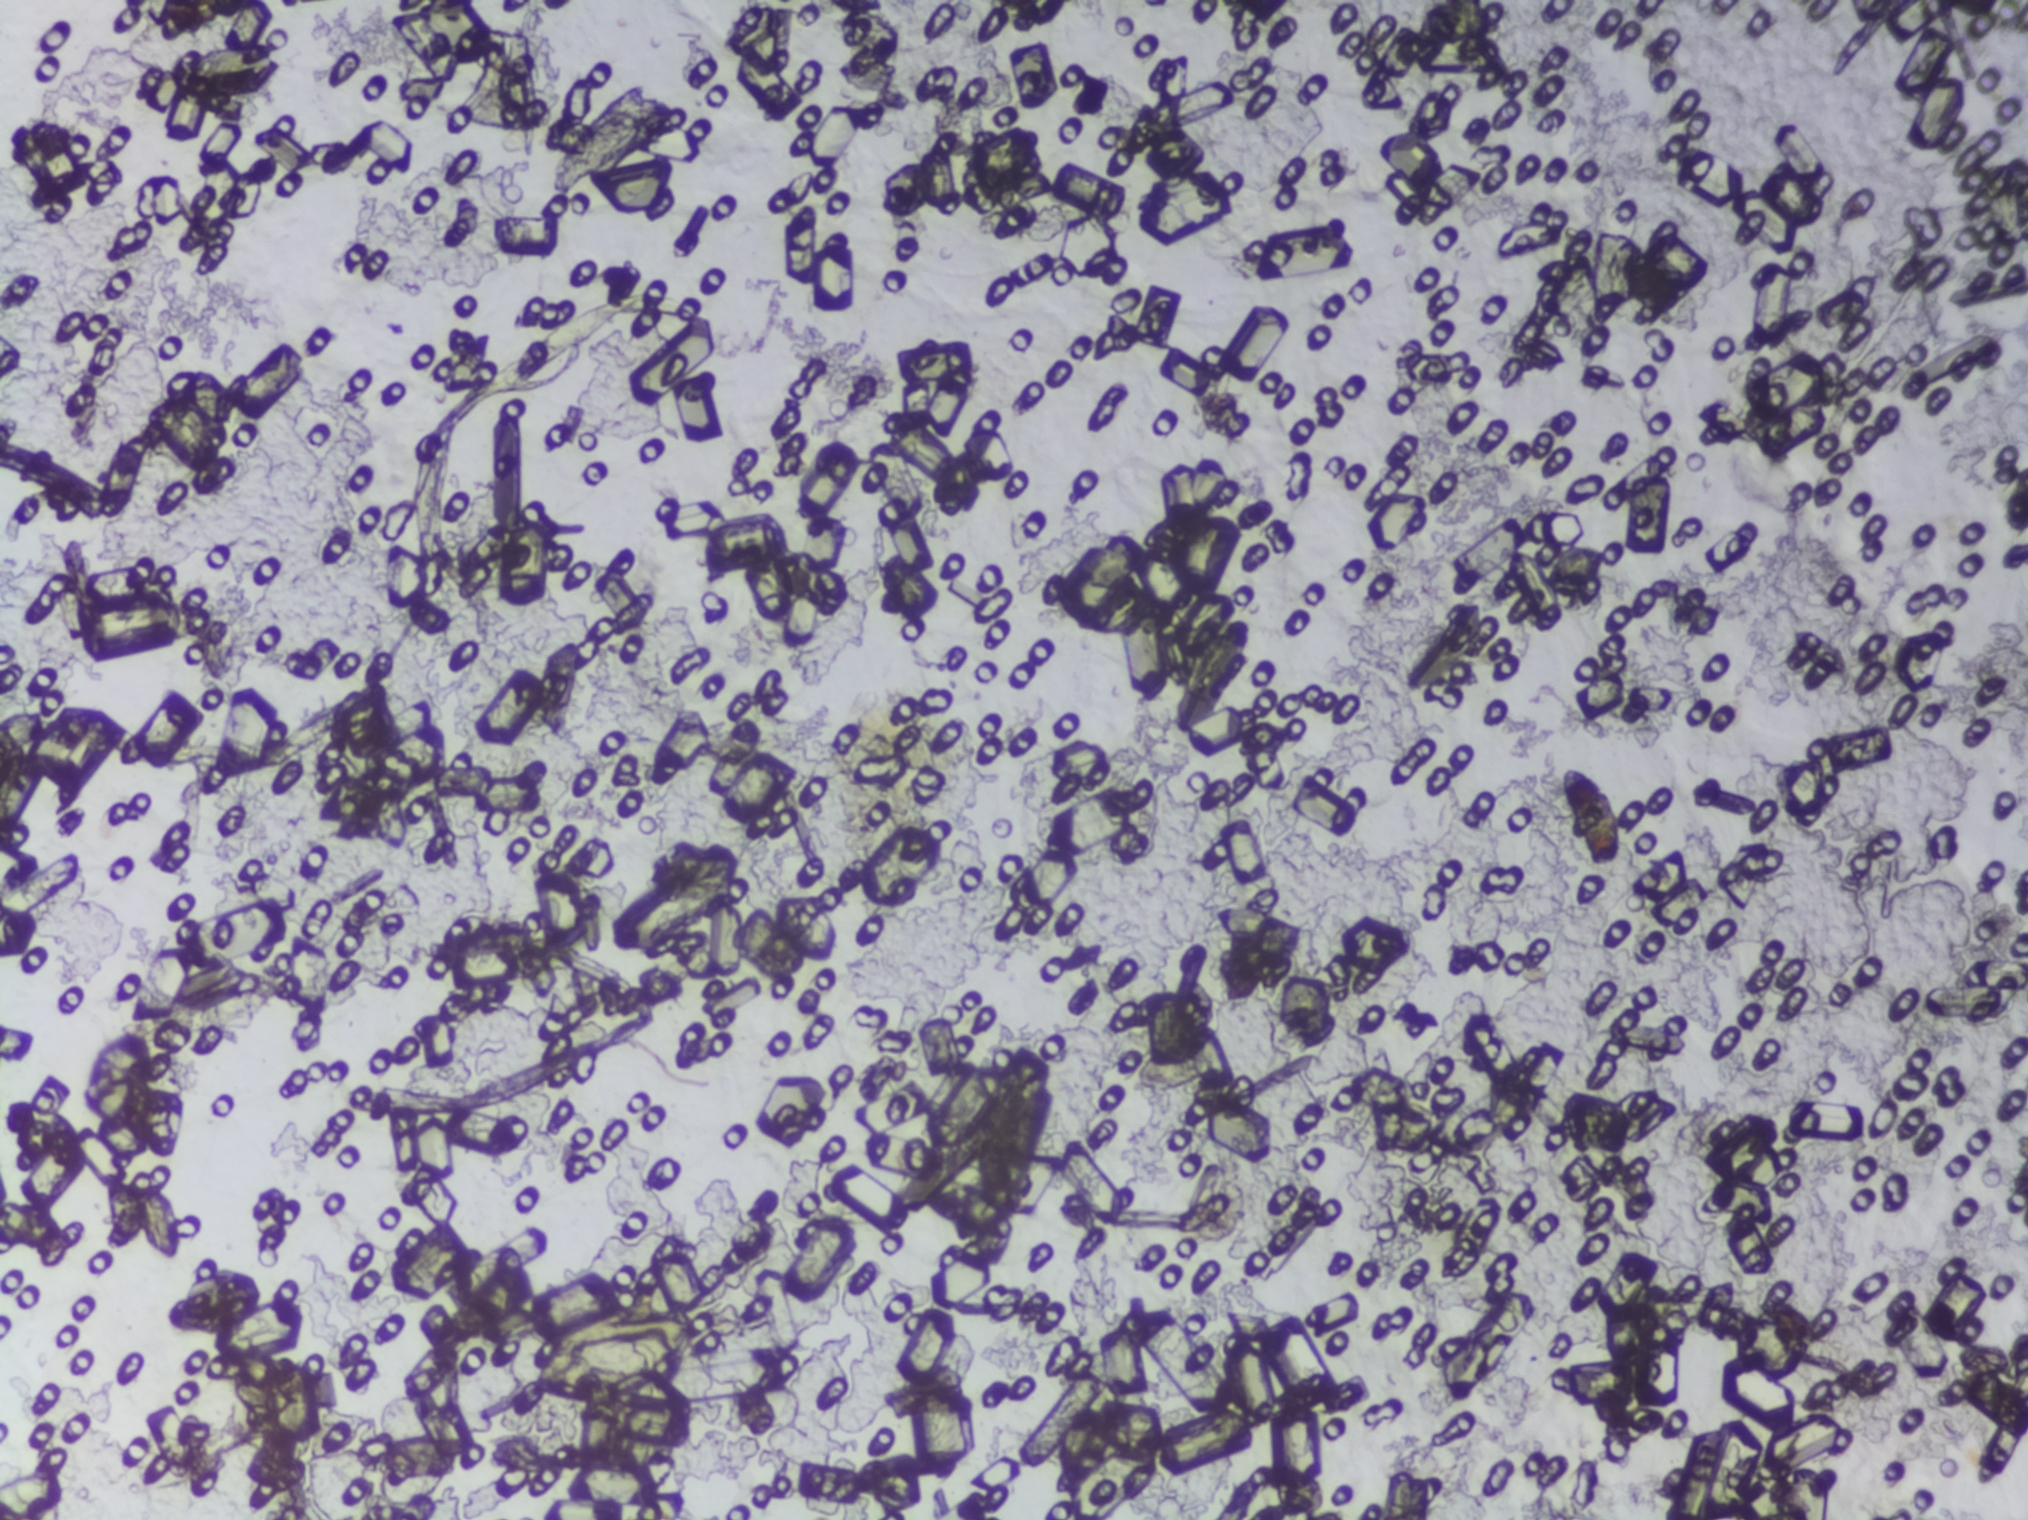
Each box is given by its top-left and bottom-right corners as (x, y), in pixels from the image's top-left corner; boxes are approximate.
Areas outlined as Schistosoma eggs: top-left (516, 1288), bottom-right (704, 1403). Eggs that touch can end up inside the same outlined area. A marked egg may occasionally be S. mansoni rather than S. haematobium.
Urine filter membrane photographed through a 4× microscope objective. Field of view: about 1.5 mm wide and 1.1 mm high.